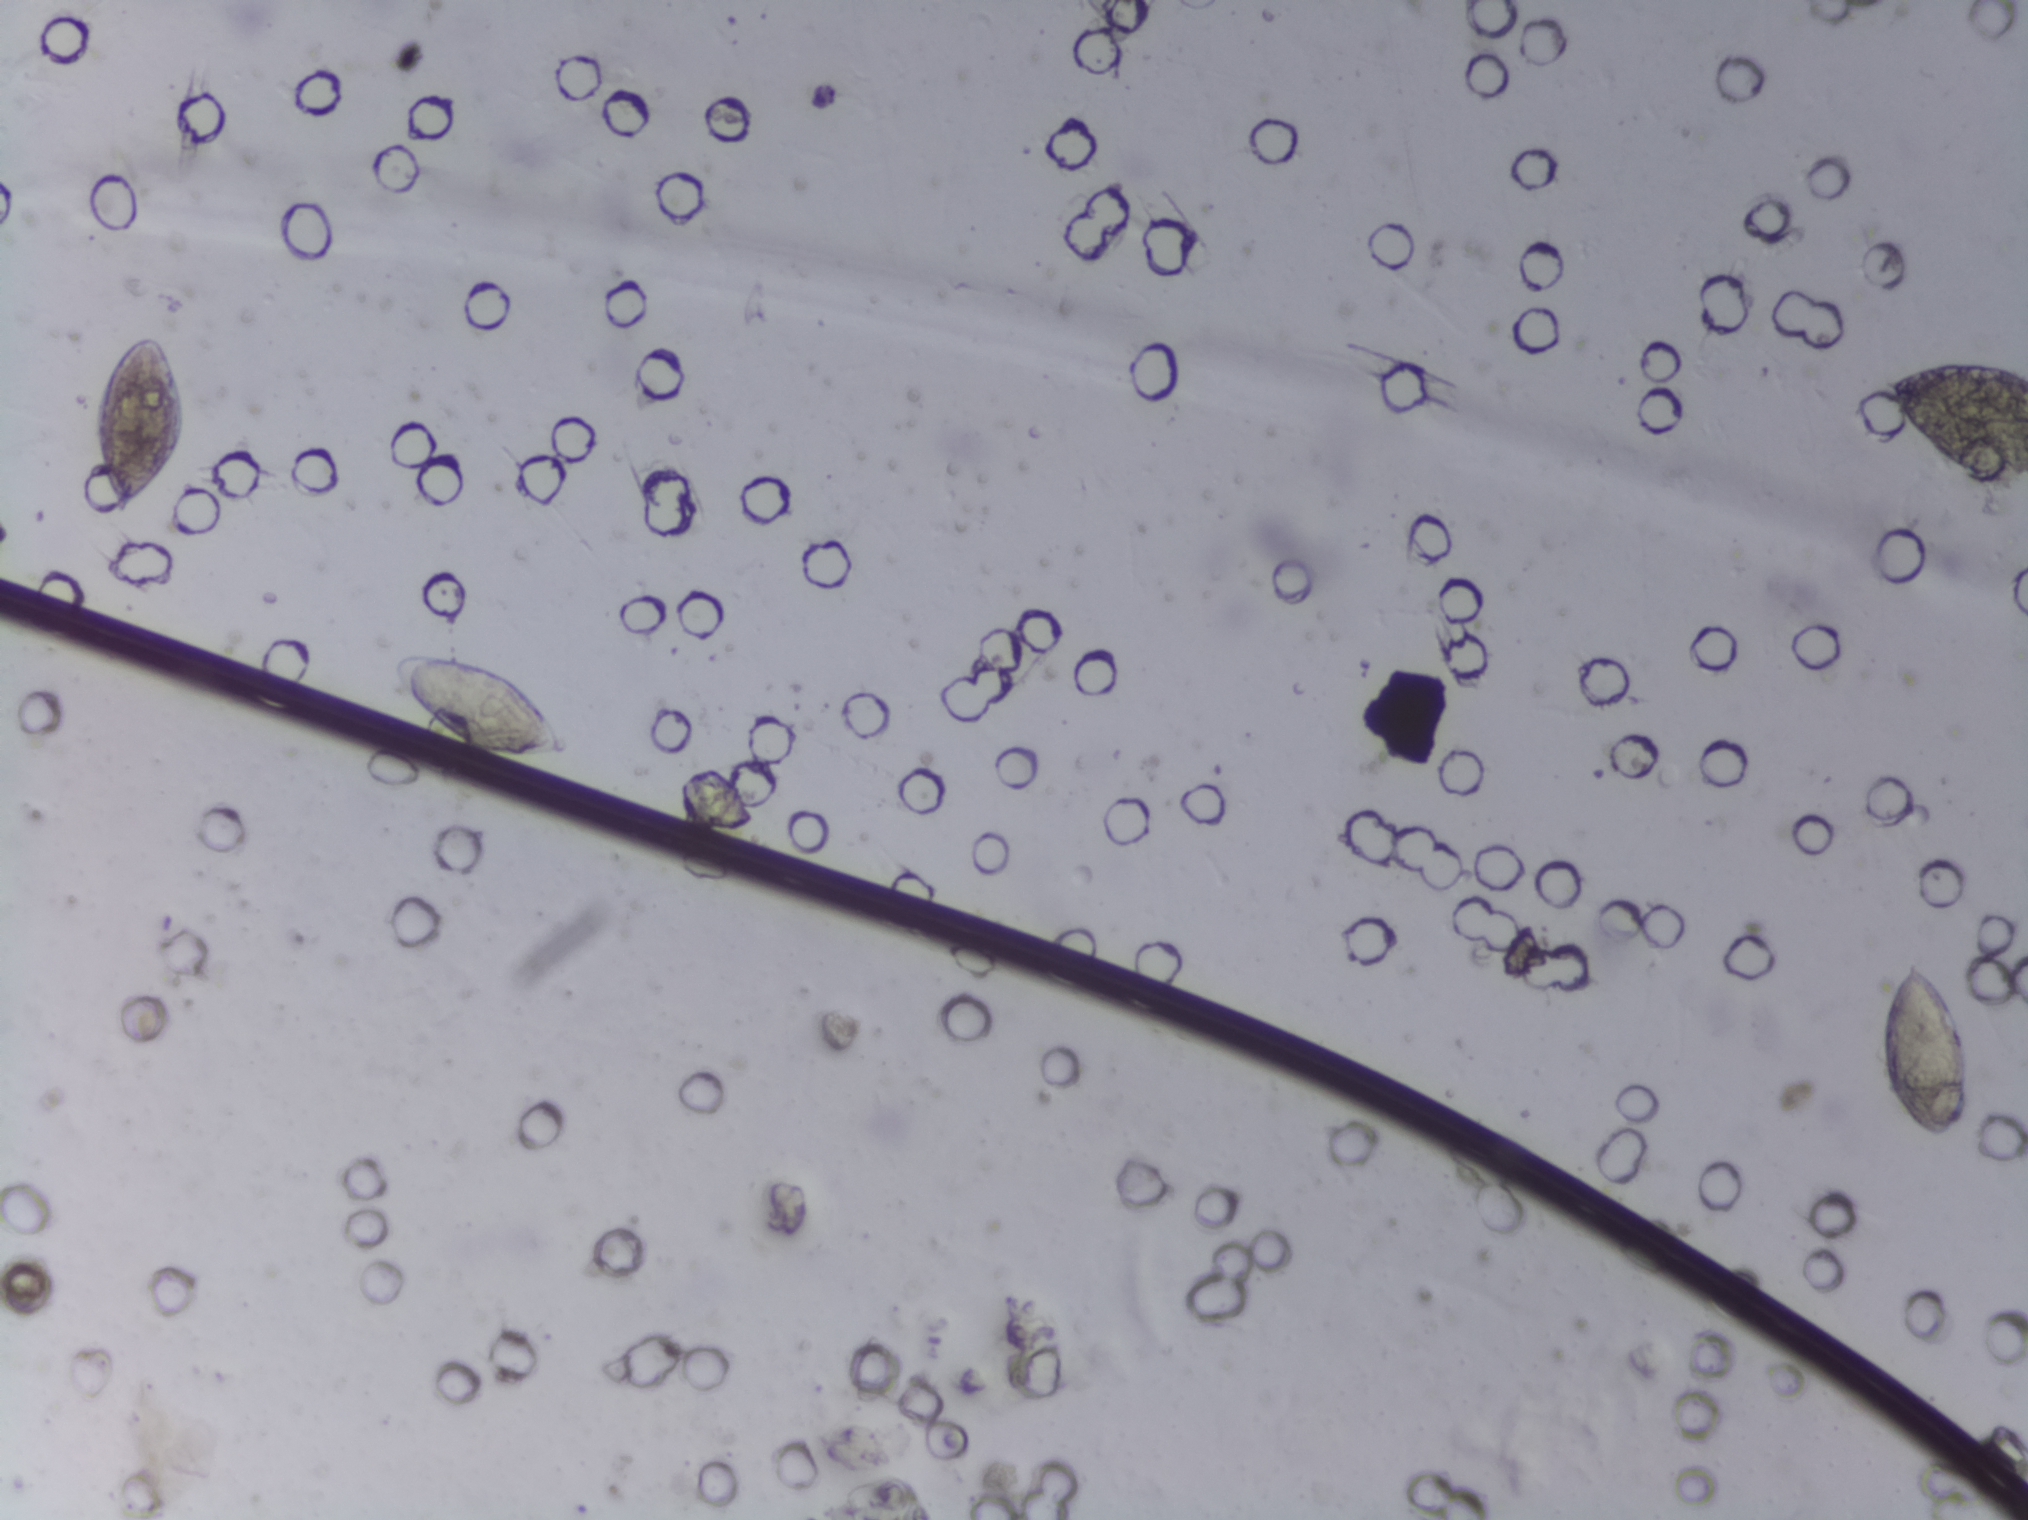
Urine filtration membrane under a 4× objective, photographed by an automated digital microscope. The field of view is about 1.5 mm × 1.1 mm.
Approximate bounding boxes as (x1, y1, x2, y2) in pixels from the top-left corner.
Schistosoma eggs are outlined in four areas of this image, listed from left to right: (95, 330, 190, 524); (391, 648, 573, 769); (1872, 352, 2027, 493) (reaching the right edge of the frame); (1882, 952, 1975, 1149). The marked pixels themselves, not the boxes around them, cover about 1.9% of the image. Eggs that touch can end up inside the same outlined area. Any one outlined egg may, rarely, be S. mansoni rather than S. haematobium.